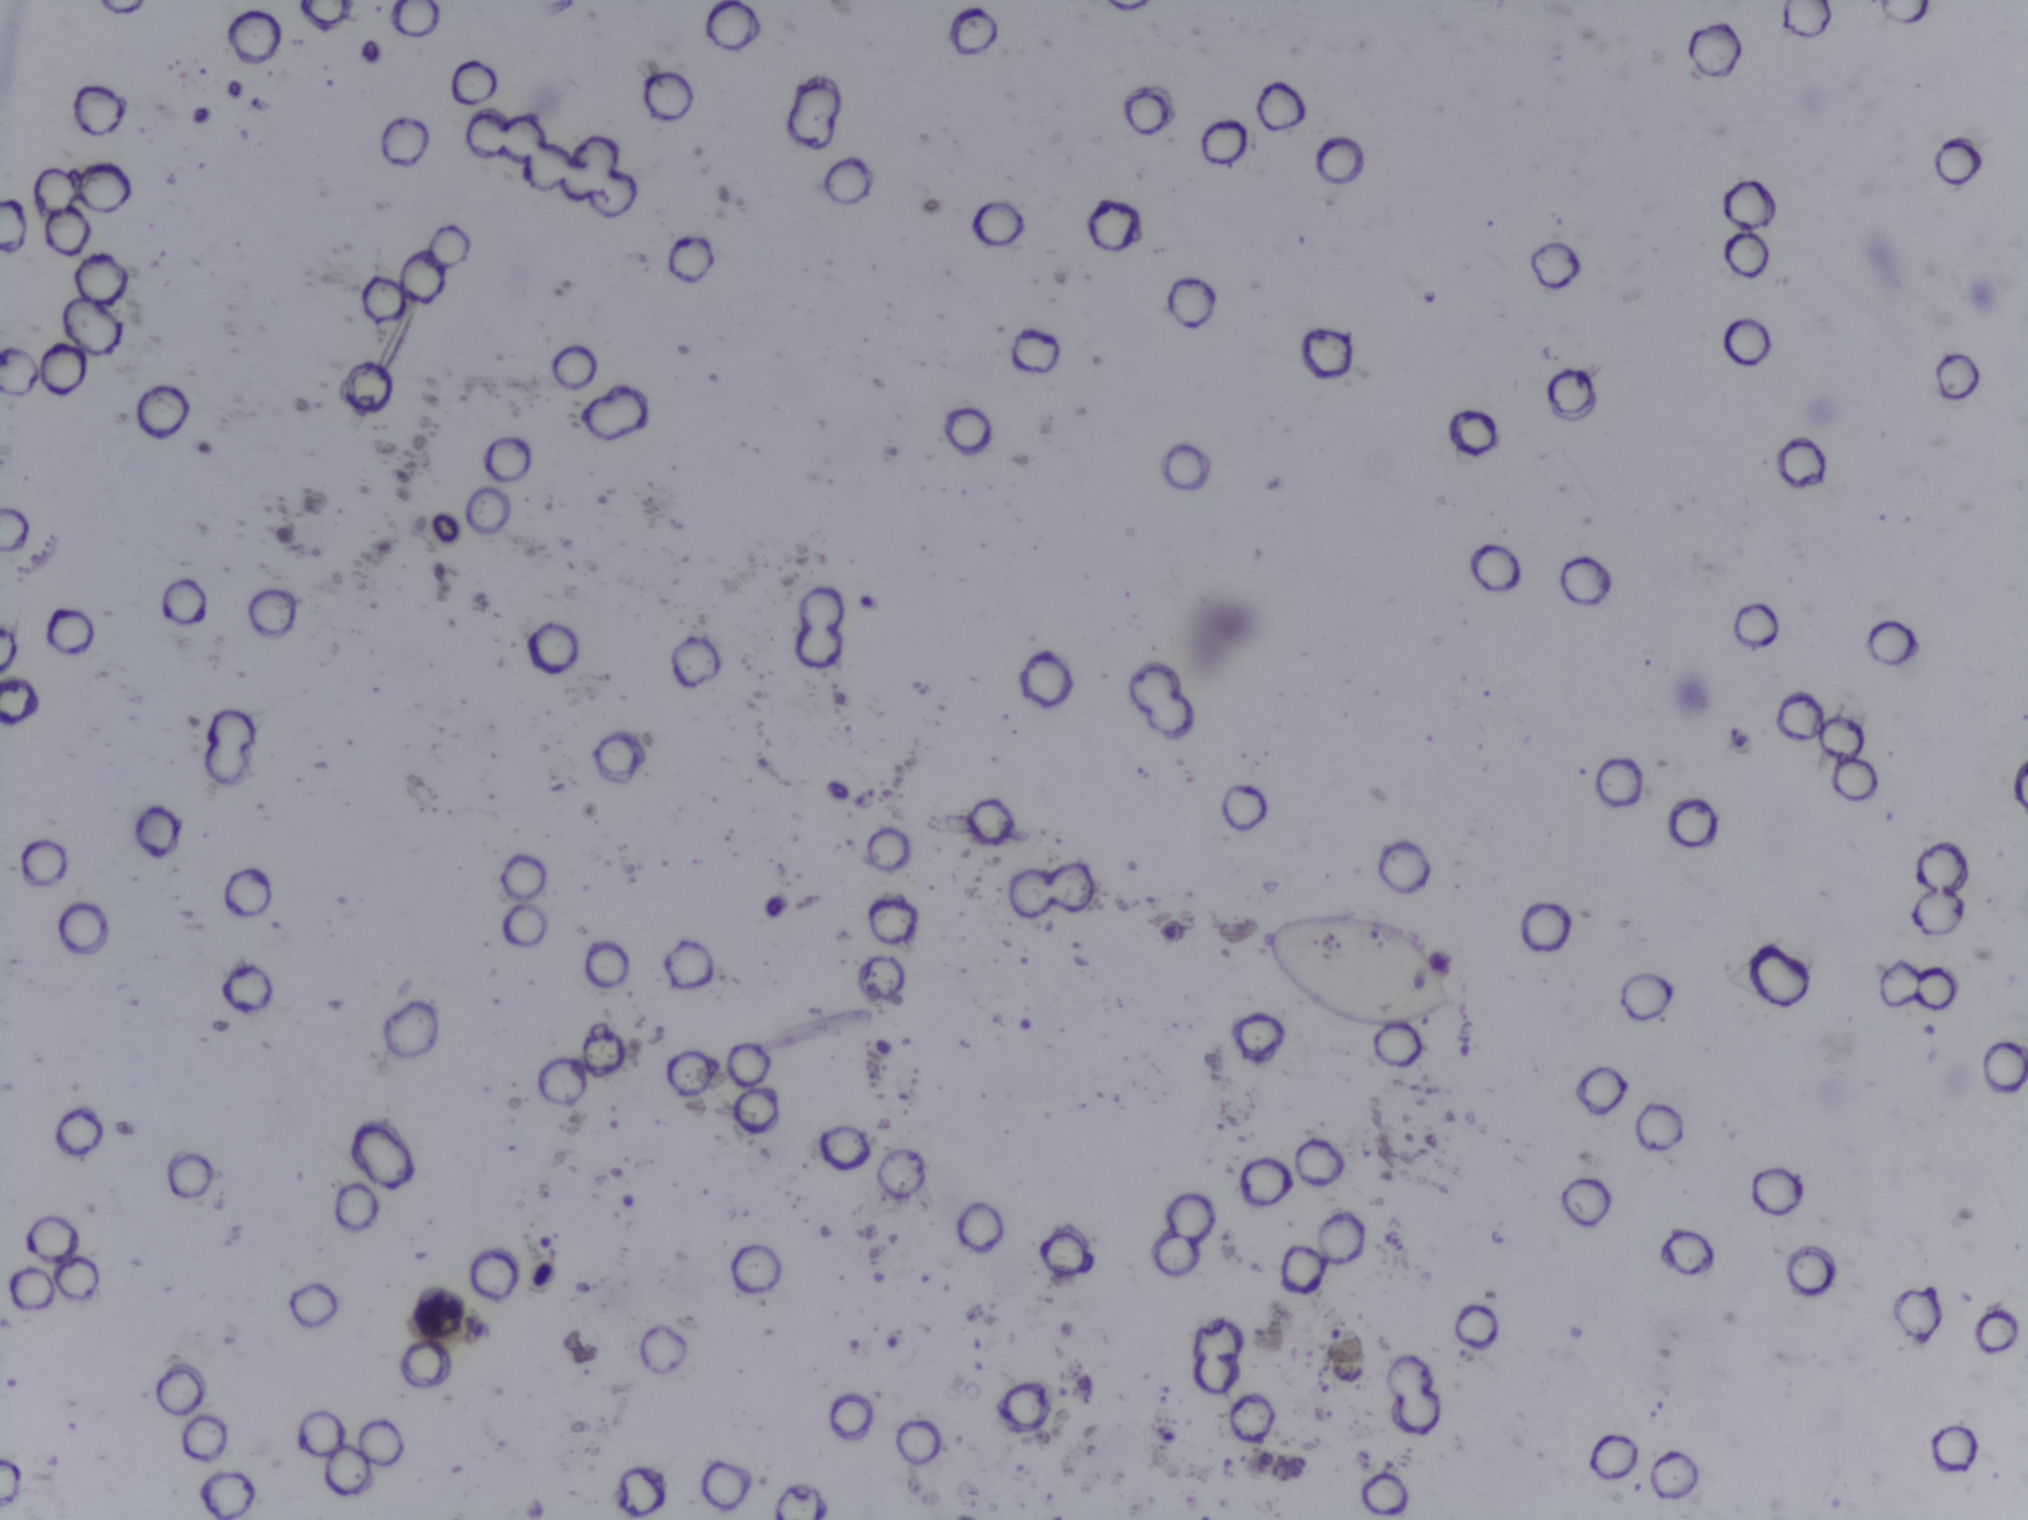
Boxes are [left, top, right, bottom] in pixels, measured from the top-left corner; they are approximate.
Schistosoma eggs are outlined in the expert annotation at [1258, 910, 1466, 1032]. A single outlined area may contain several eggs.
Photomicrograph of a urine filtration membrane, 4× objective.